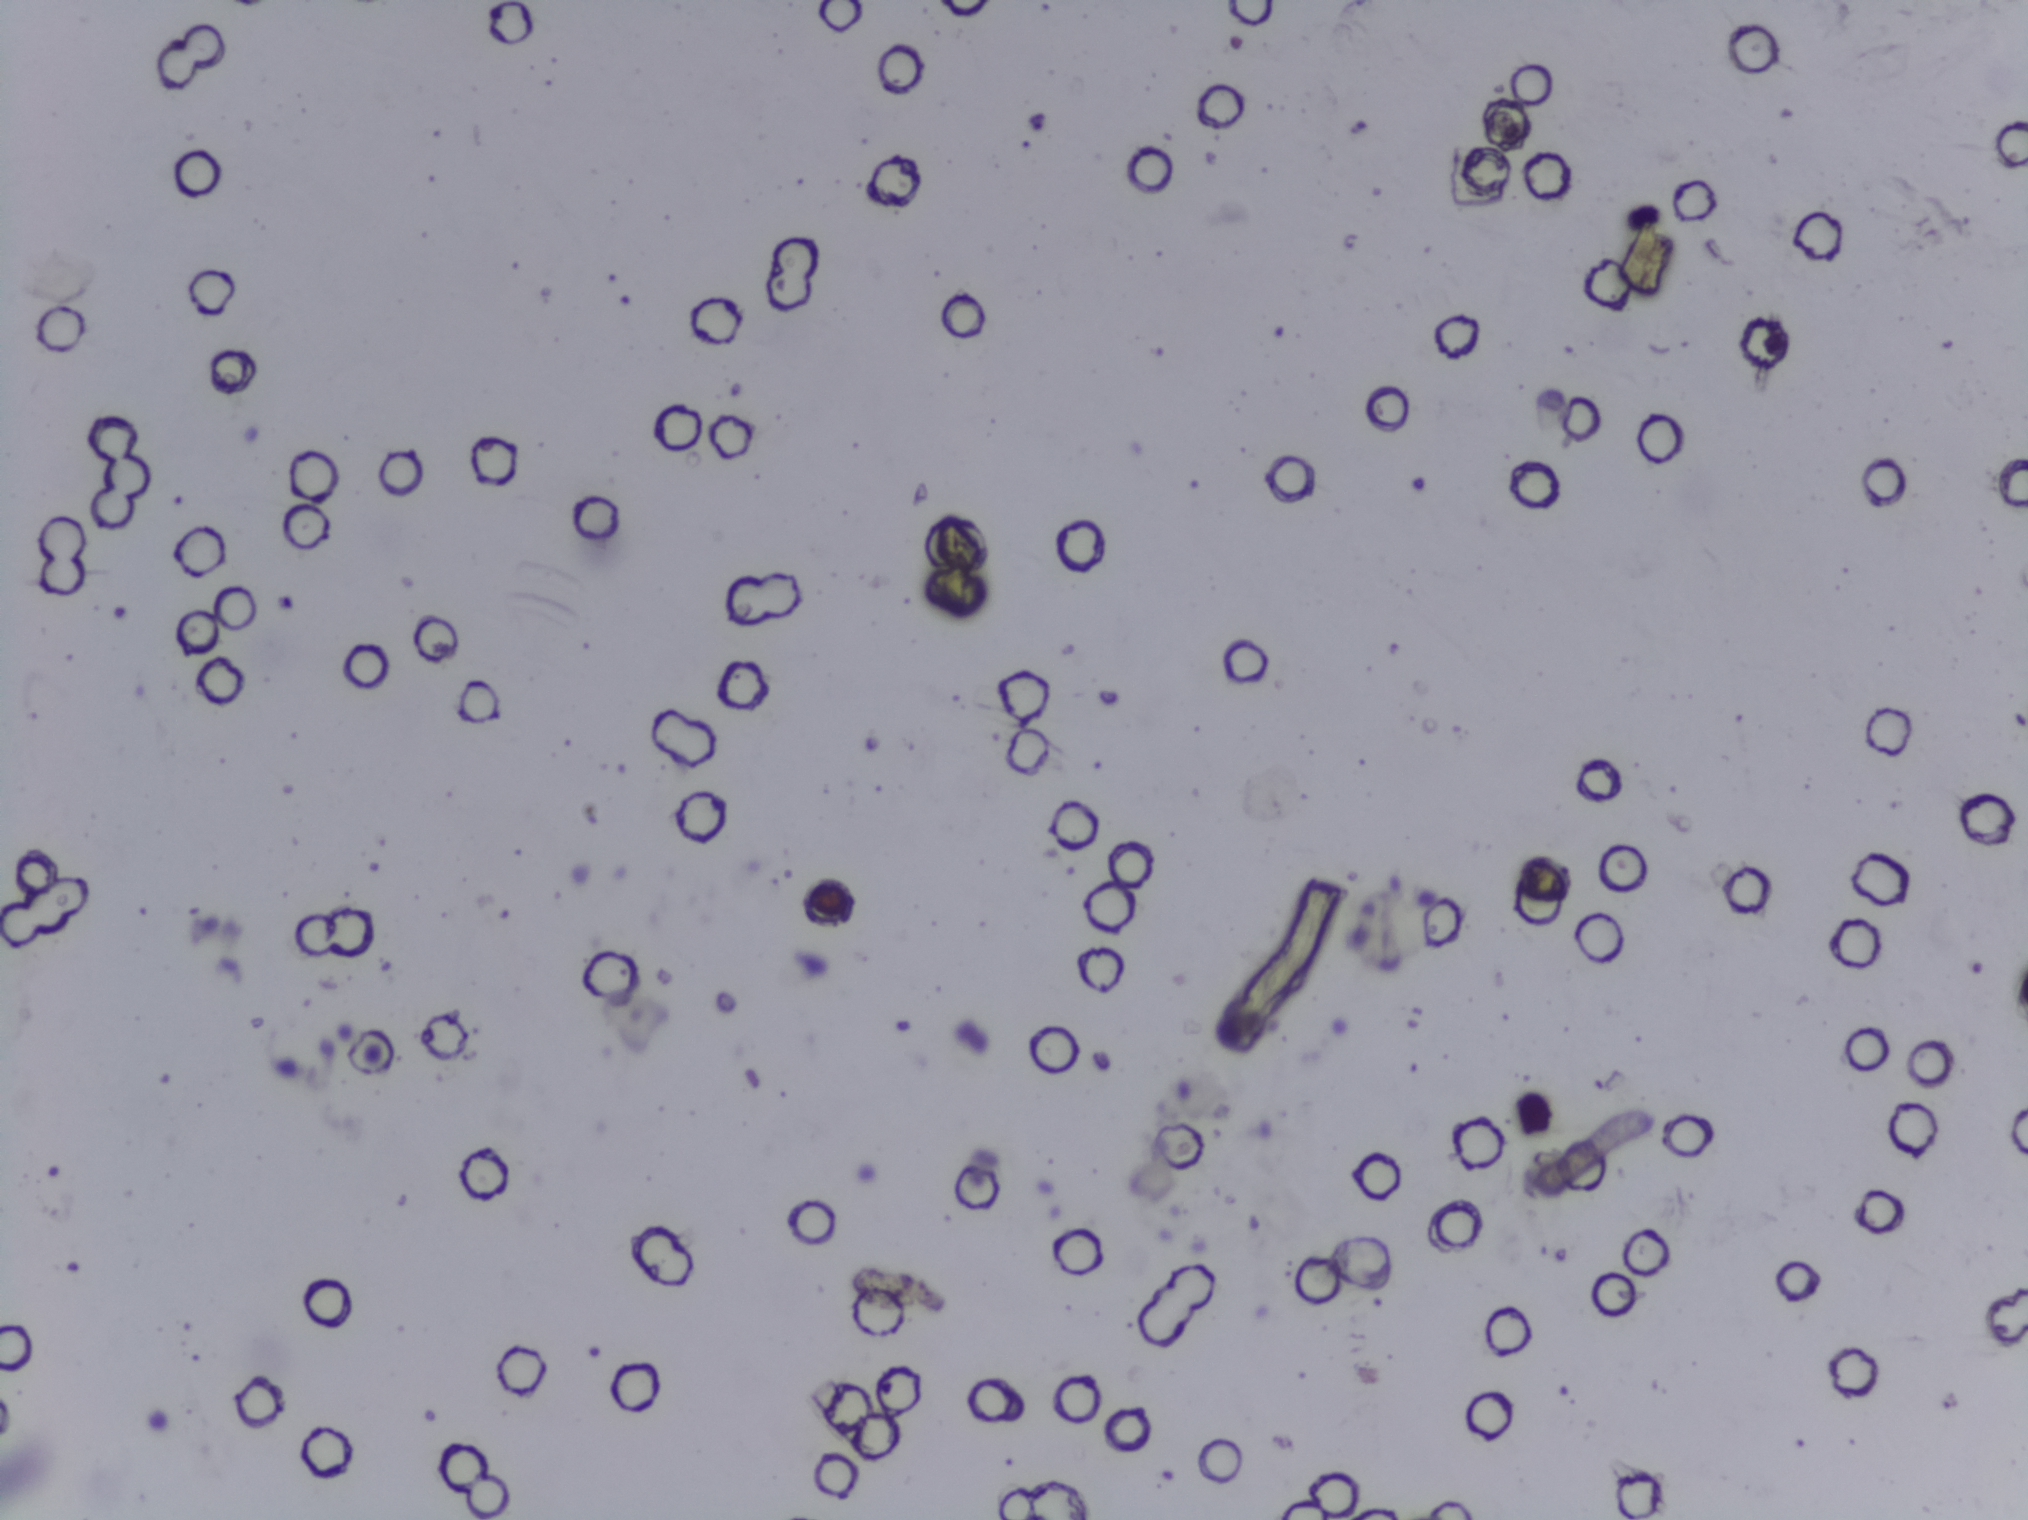
One field of view of a urine filter membrane, 4× objective, 2028 × 1520 pixels. Field of view: about 1.5 mm wide and 1.1 mm high.
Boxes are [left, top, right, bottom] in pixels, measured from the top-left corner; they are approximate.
The expert annotation marks no Schistosoma egg in this field of view.